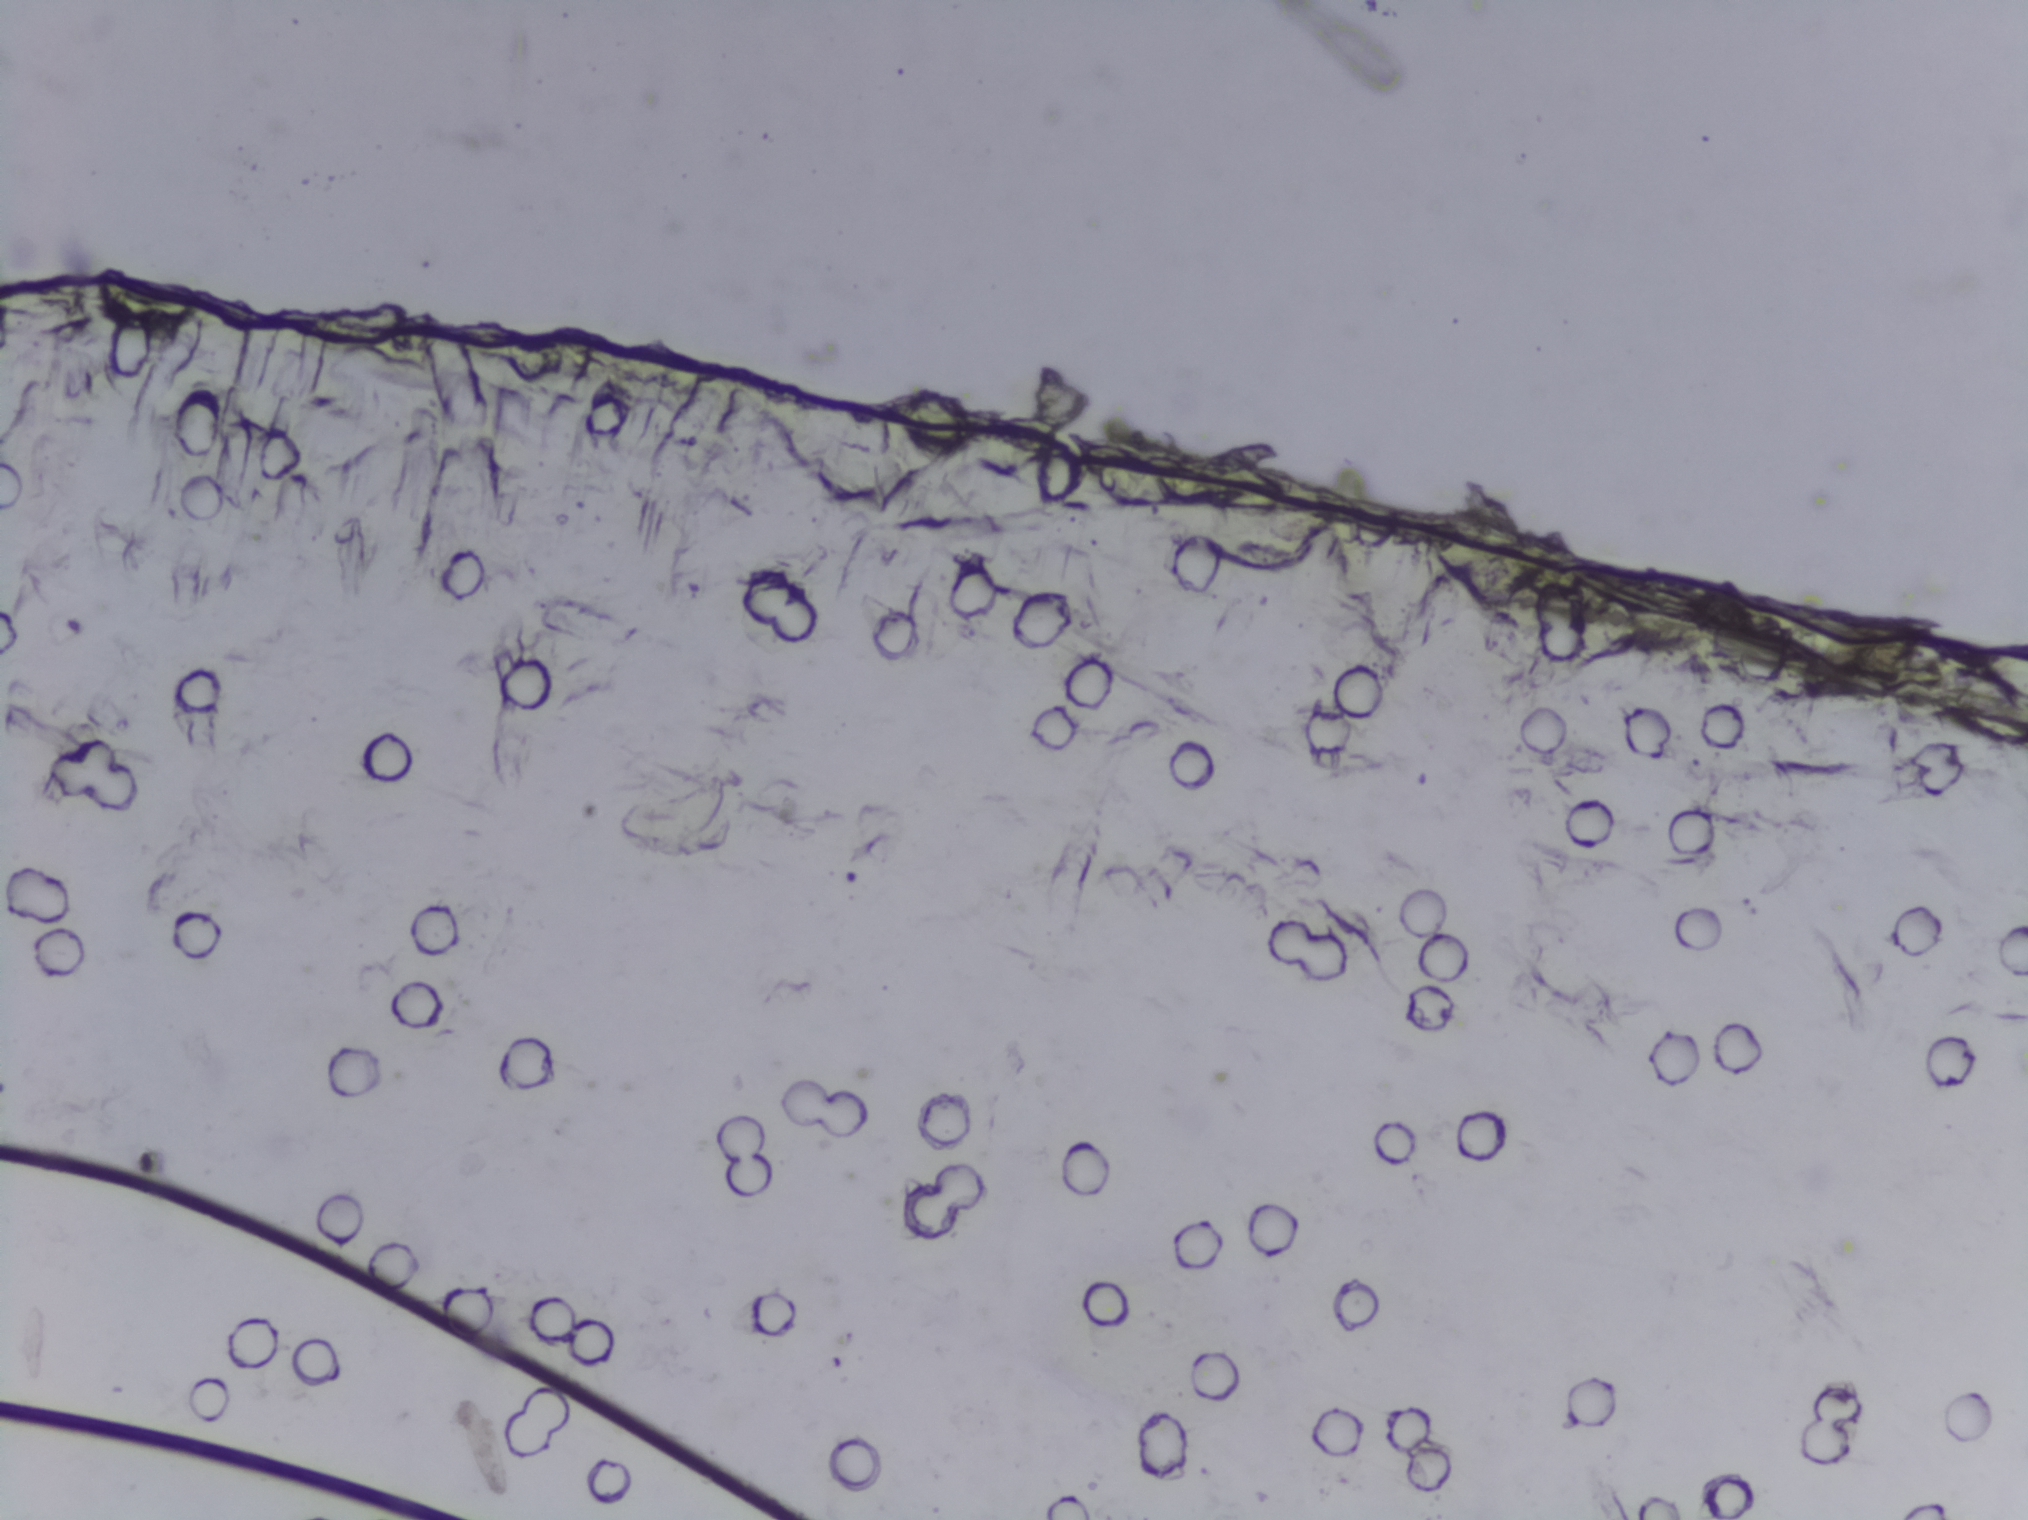
Urine filtration membrane under a 4× objective, photographed by an automated digital microscope.
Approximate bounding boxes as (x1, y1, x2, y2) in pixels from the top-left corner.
No area of this image was outlined as a Schistosoma egg.